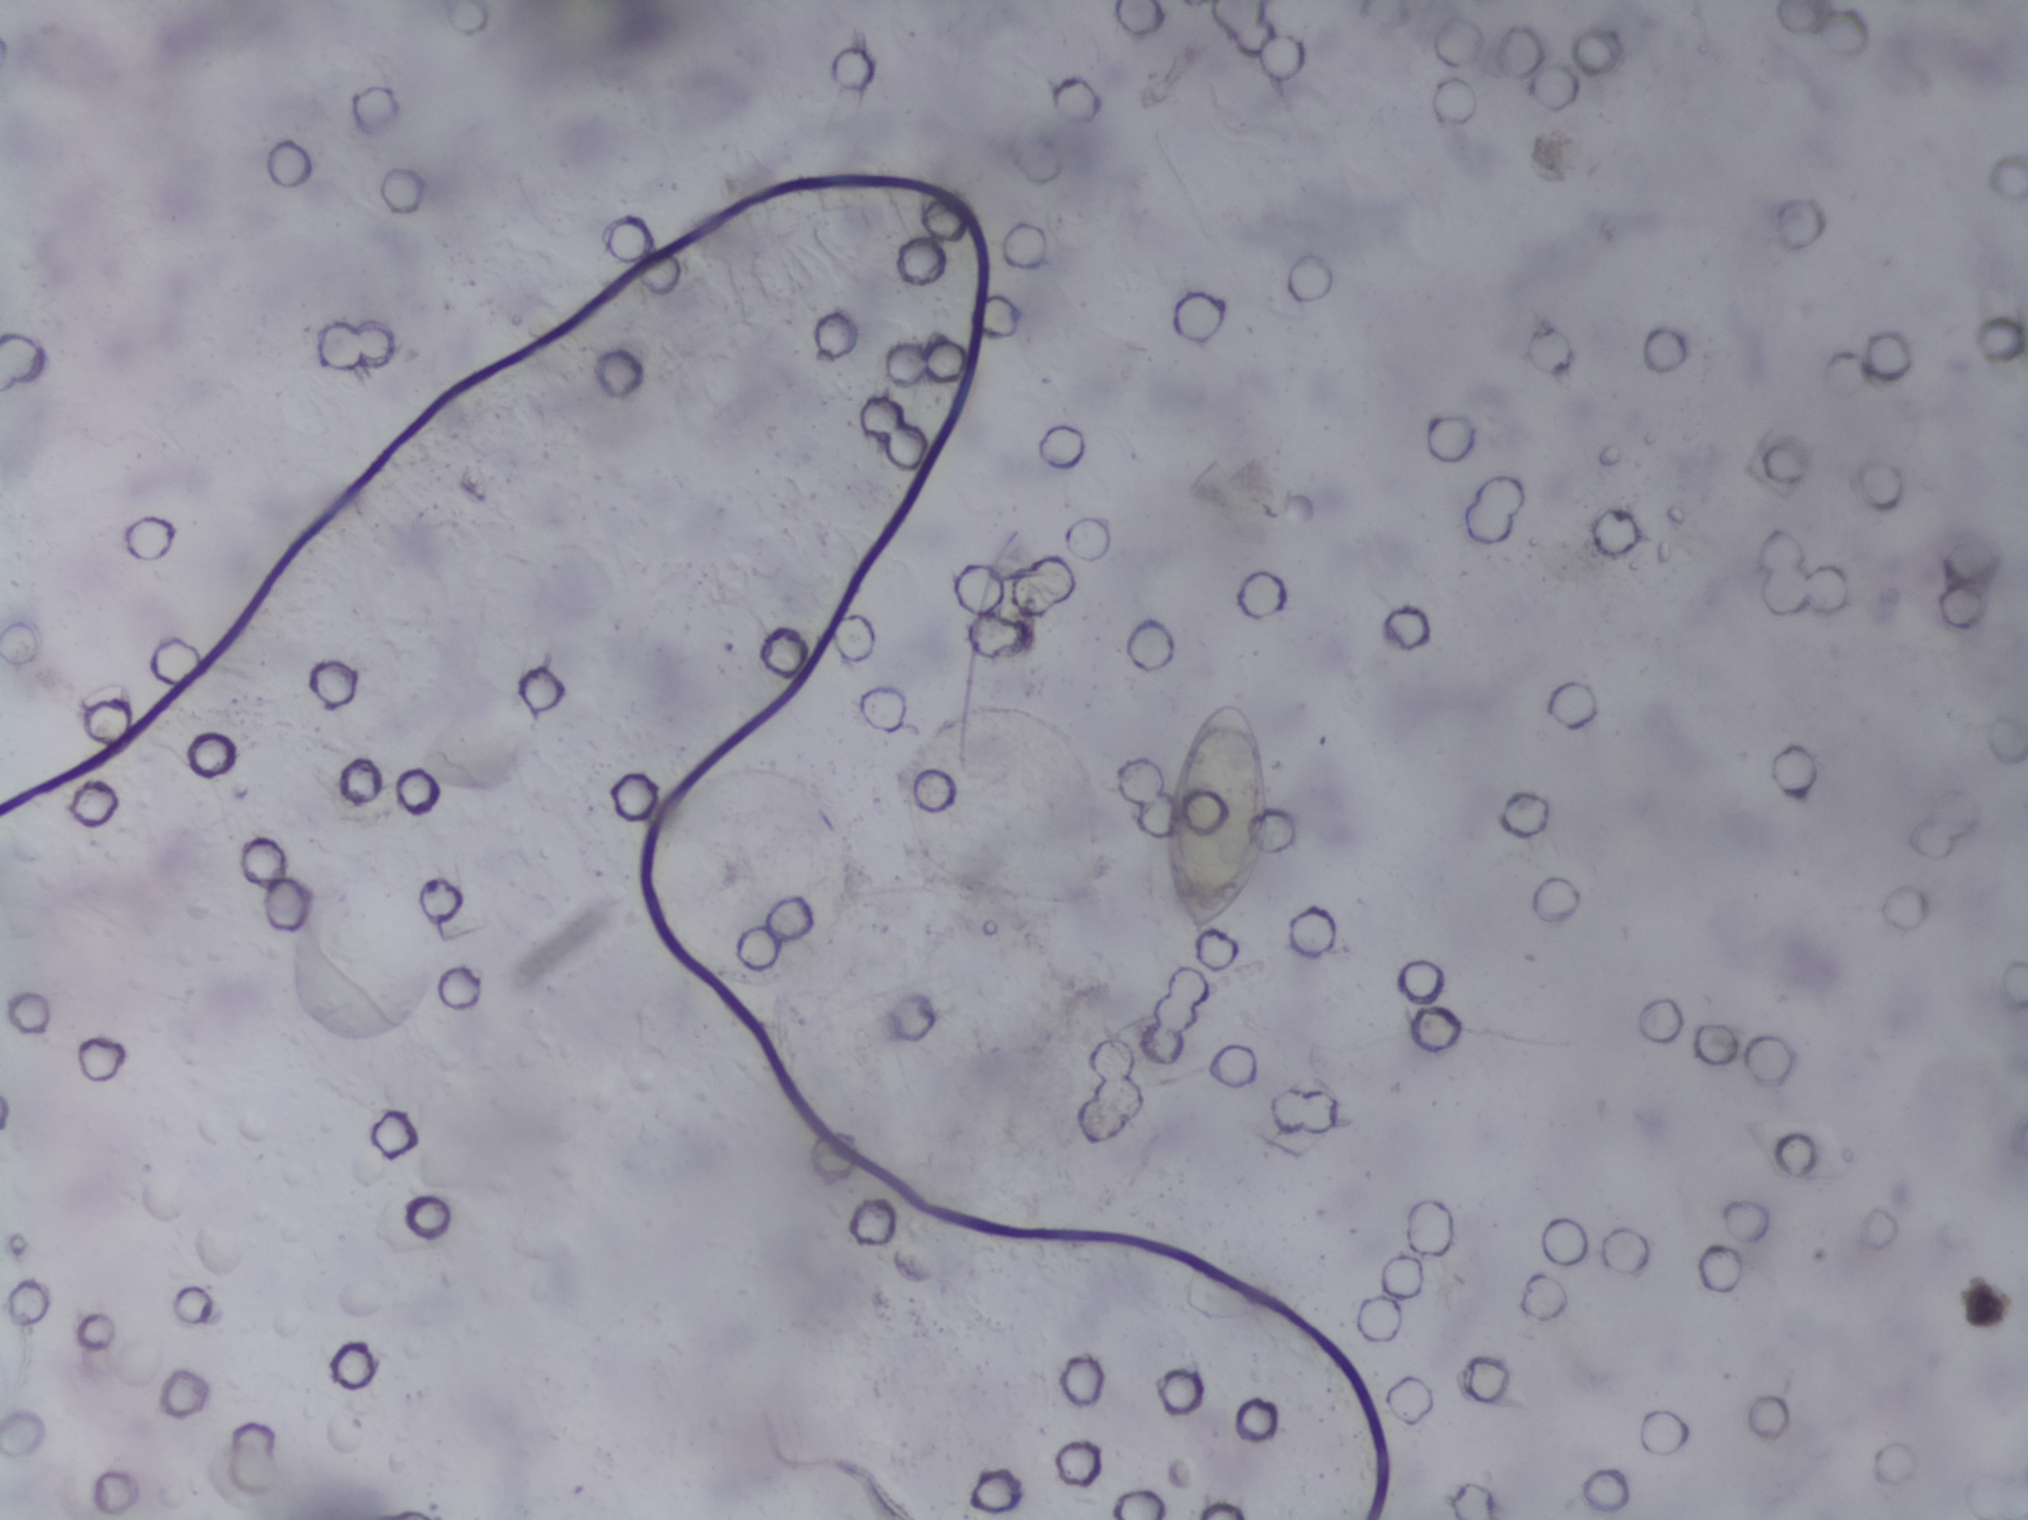
Photomicrograph of a urine filtration membrane, 4× objective.
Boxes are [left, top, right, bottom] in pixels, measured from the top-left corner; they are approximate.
One area of this image is outlined as Schistosoma eggs: [1154, 695, 1275, 944]. Eggs that touch can end up inside the same outlined area.